Photomicrograph of a urine filtration membrane, 4× objective.
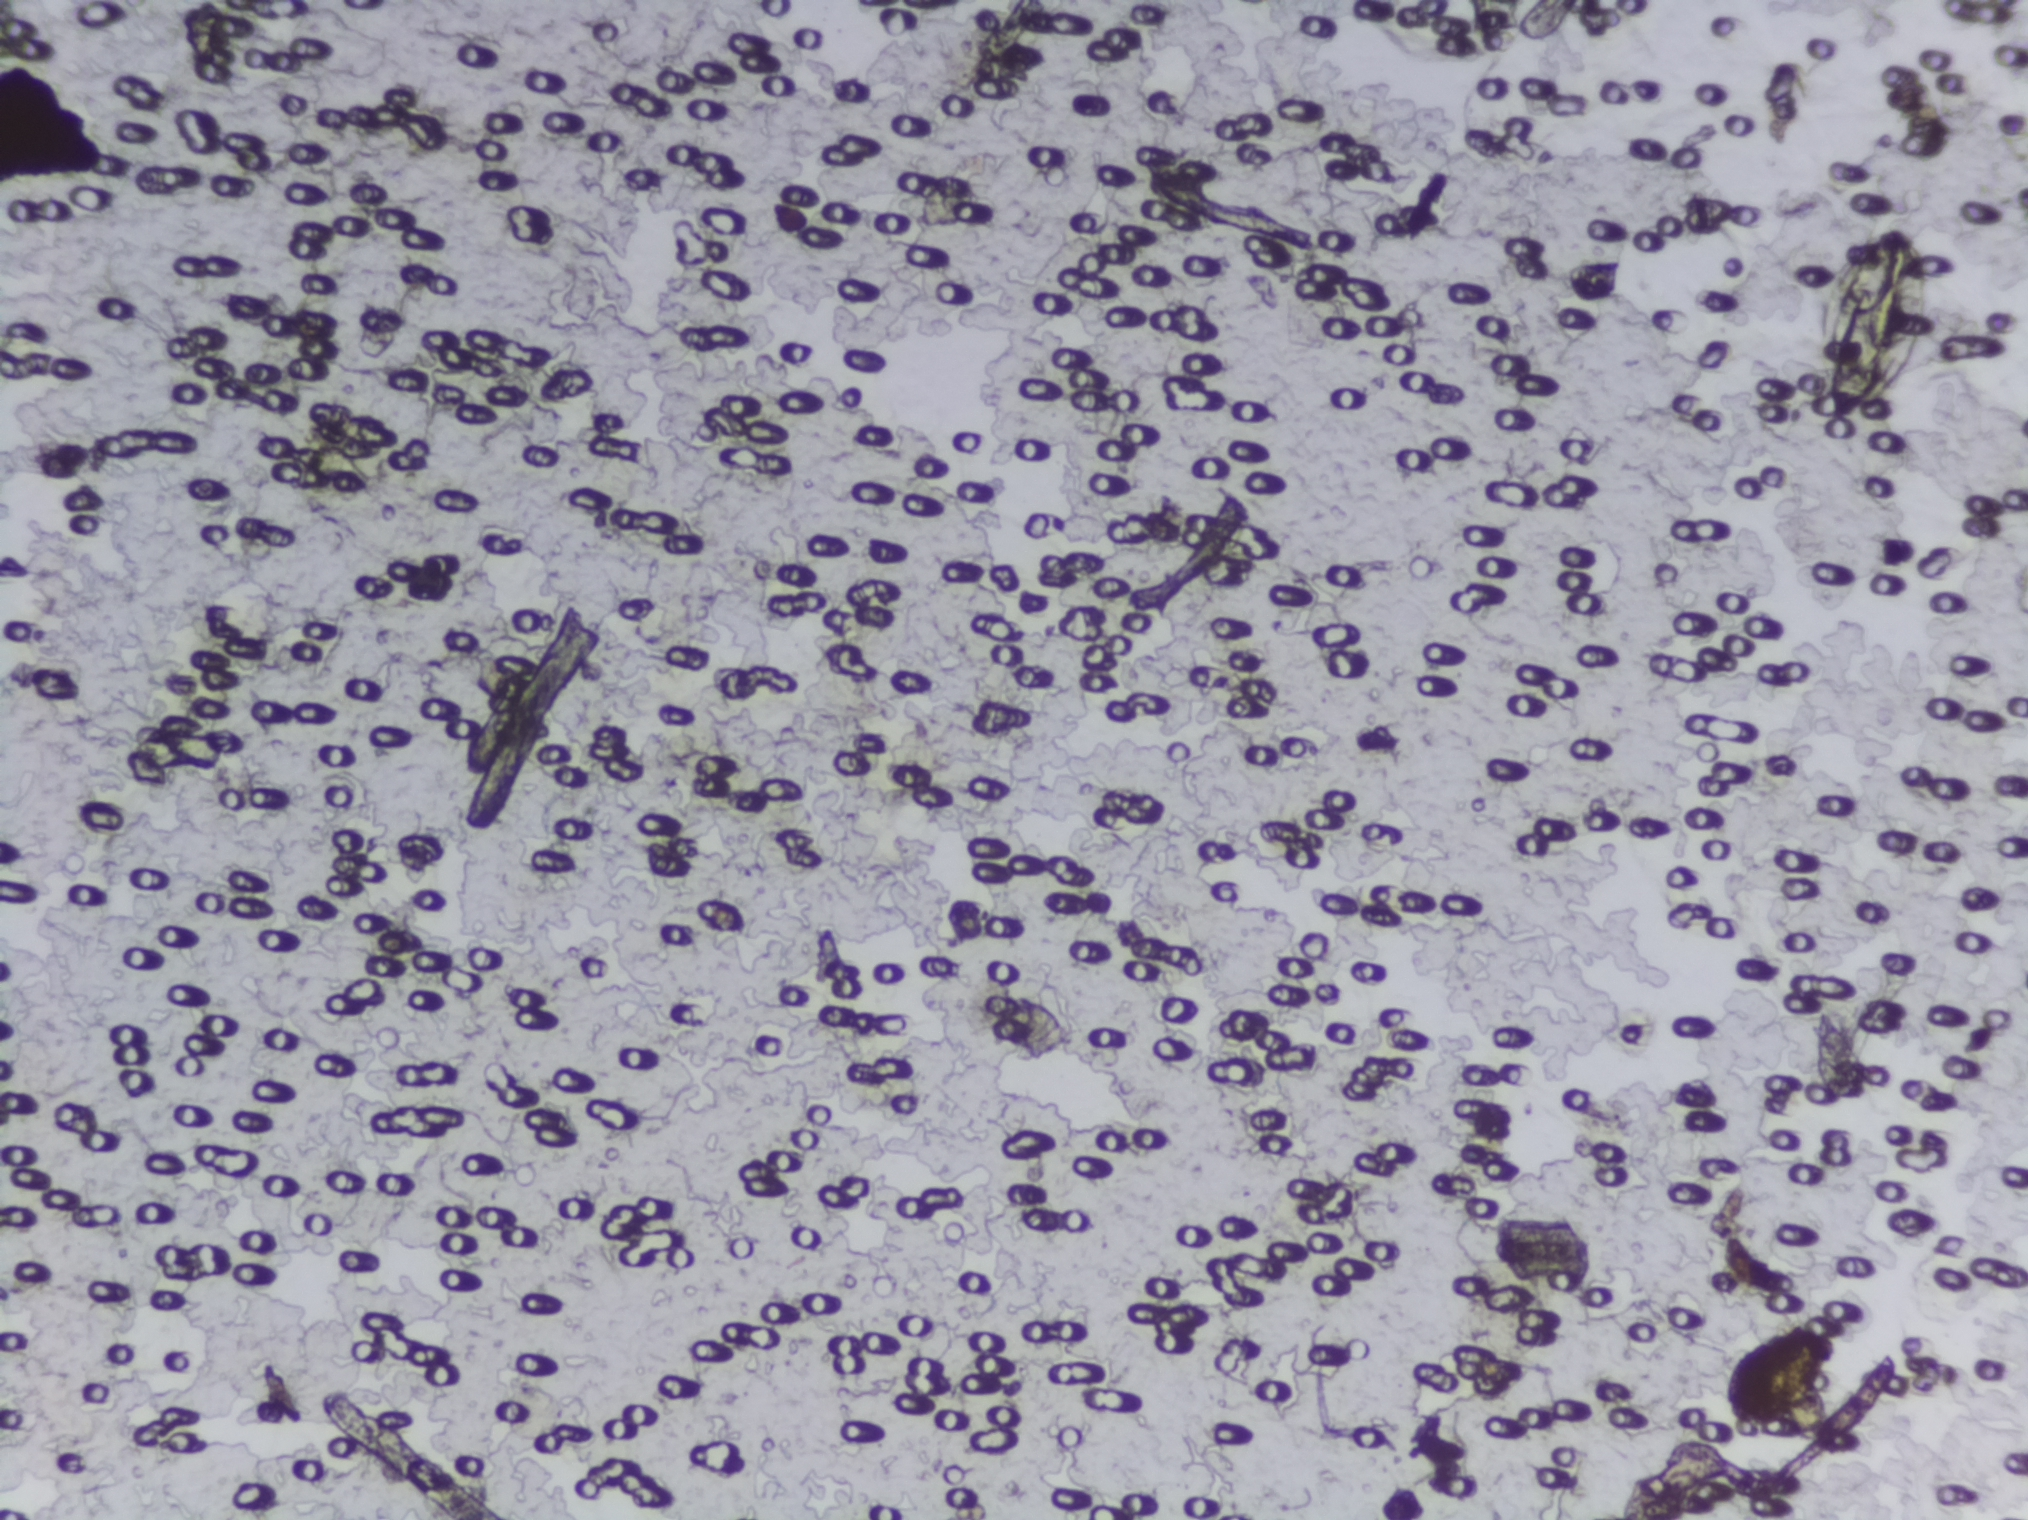
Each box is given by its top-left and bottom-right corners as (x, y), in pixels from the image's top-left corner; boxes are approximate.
Areas outlined as Schistosoma eggs: top-left (1798, 218), bottom-right (1942, 446). Eggs that touch can end up inside the same outlined area.